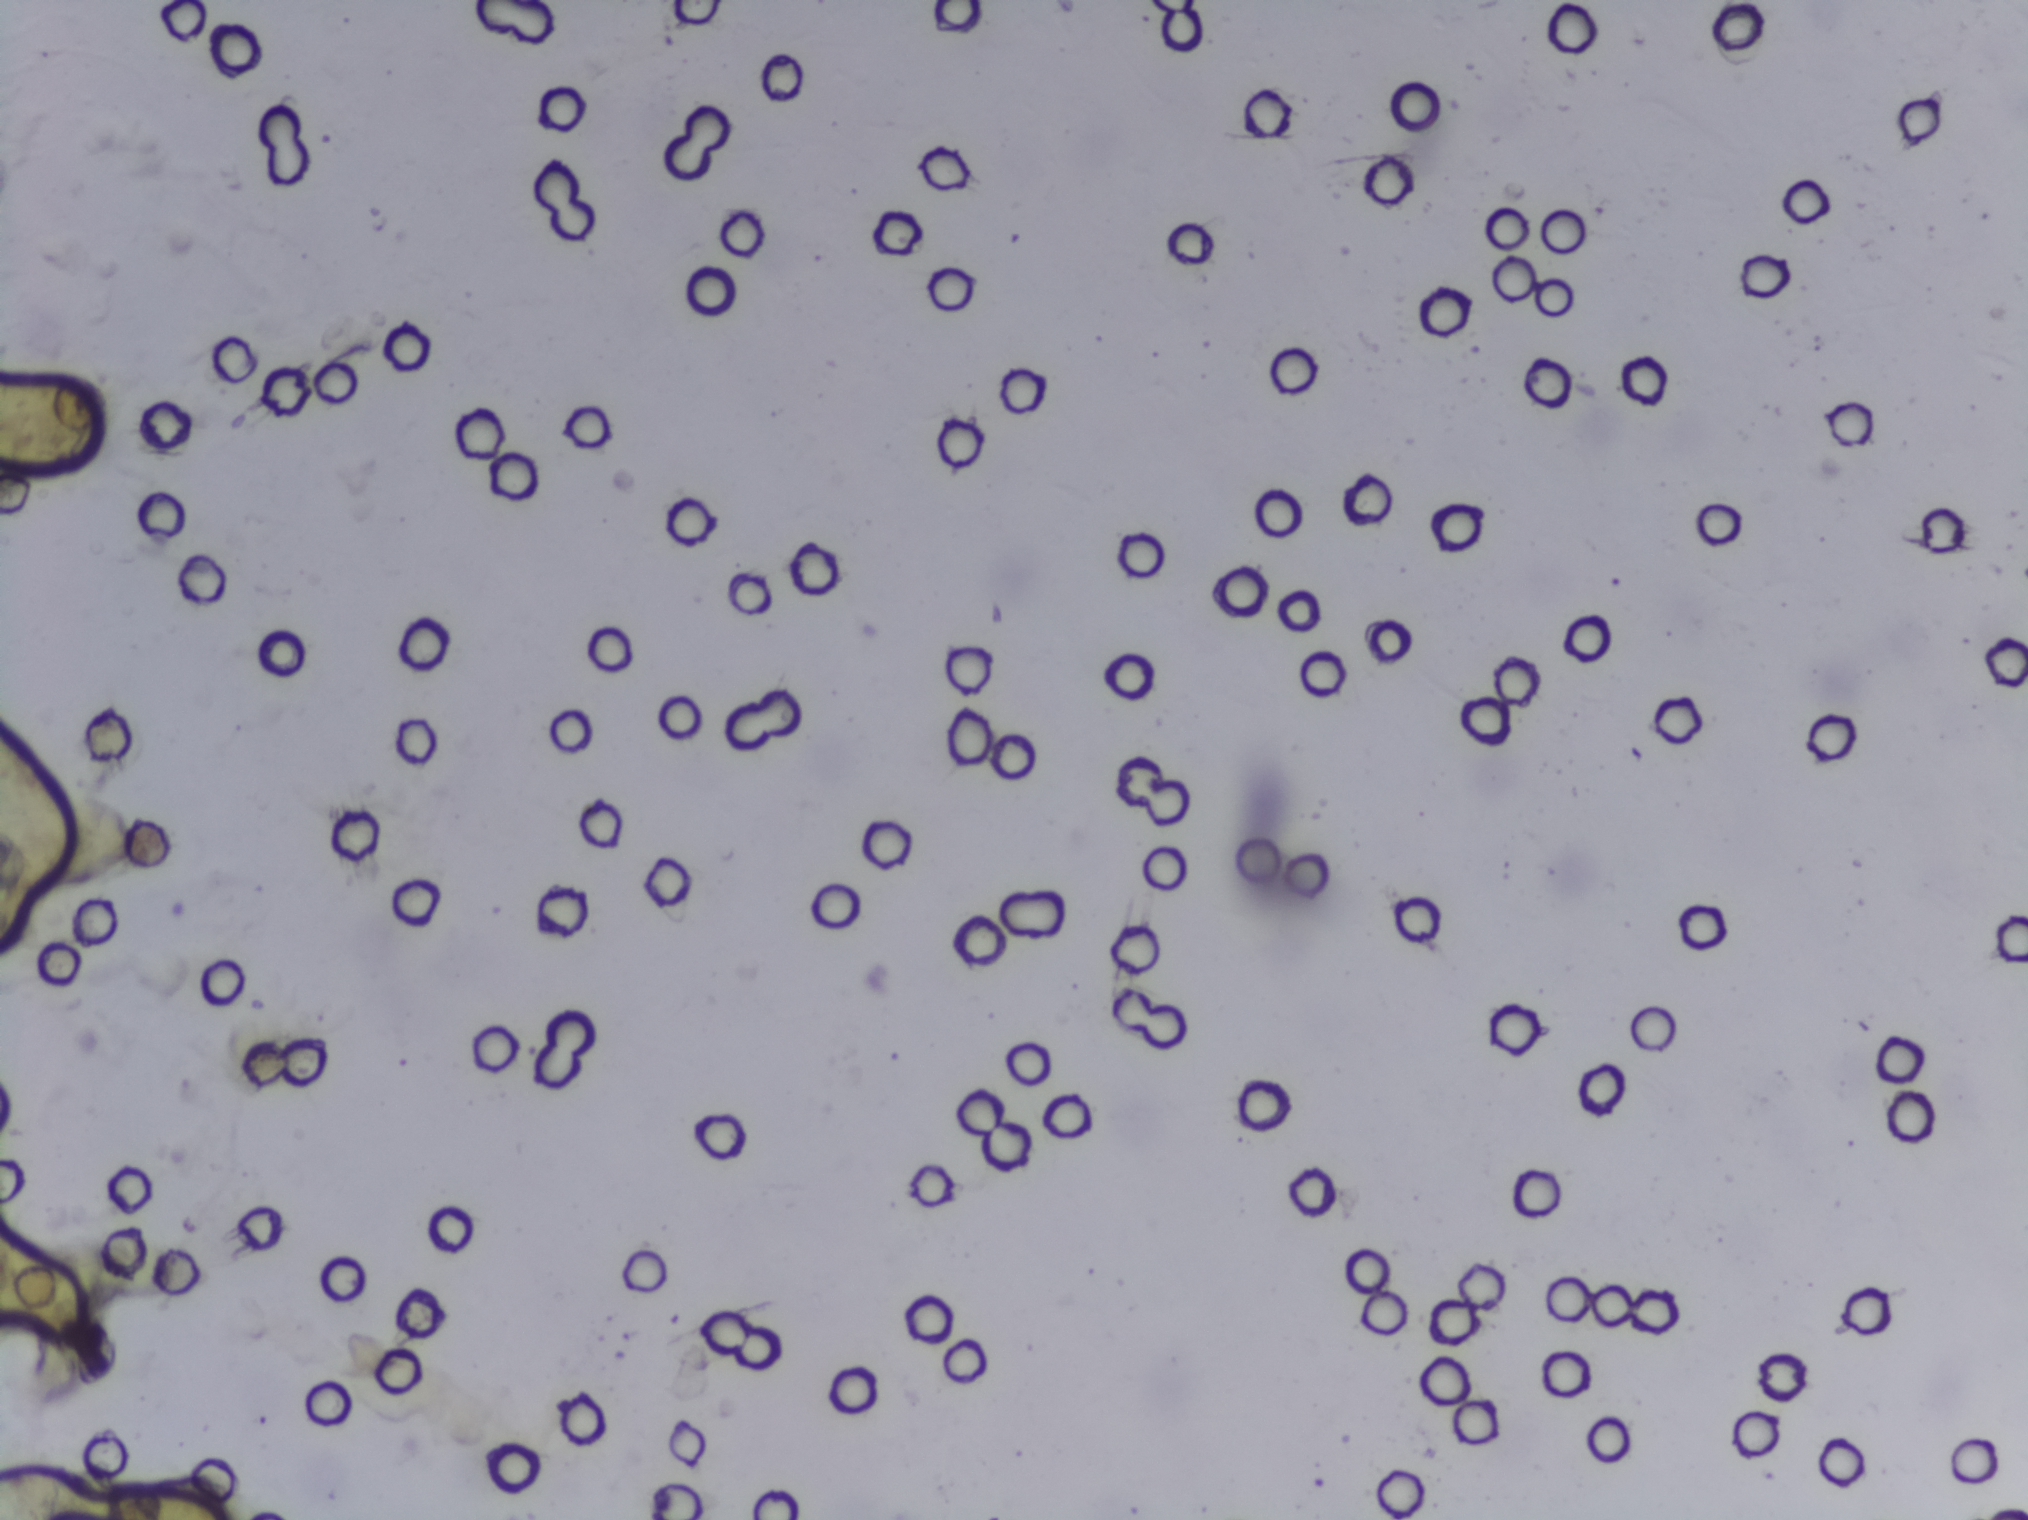
Urine filtration membrane under a 4× objective, photographed by an automated digital microscope. The image covers about 1.5 × 1.1 mm of the membrane.
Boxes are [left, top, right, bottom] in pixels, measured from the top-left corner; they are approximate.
Schistosoma eggs are outlined in the expert annotation at [0, 786, 155, 888] (reaching the left edge of the frame). An outlined area can hold more than one egg. Any one outlined egg may, rarely, be S. mansoni rather than S. haematobium.